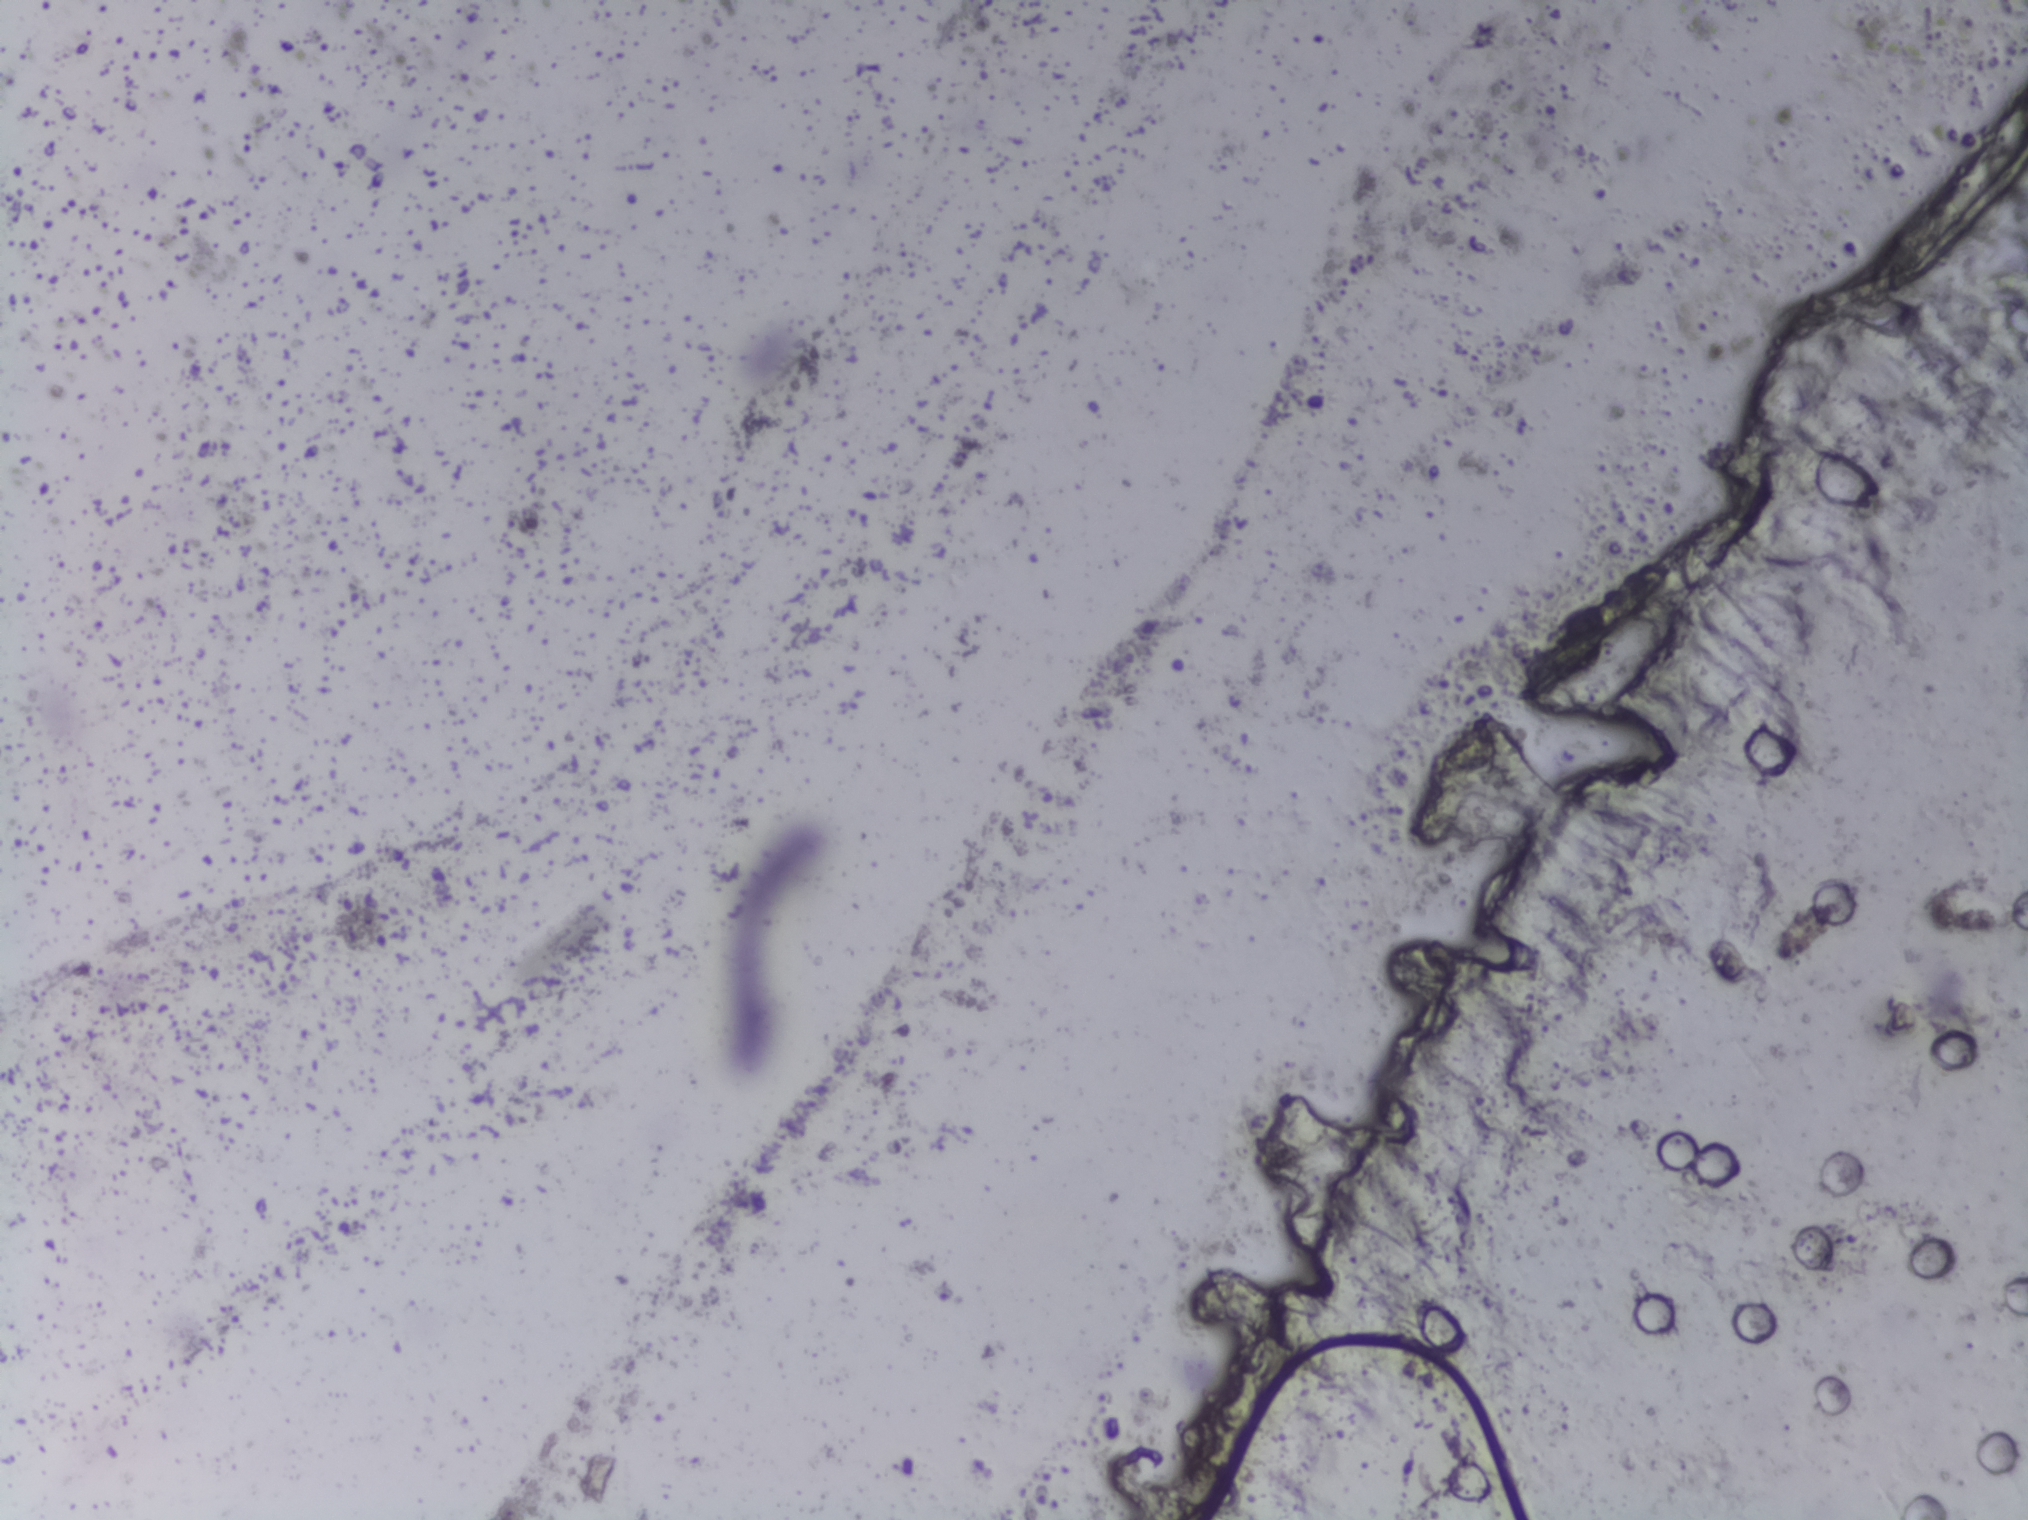
Urine filter membrane photographed through a 4× microscope objective.
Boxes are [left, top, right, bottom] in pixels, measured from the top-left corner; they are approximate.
Schistosoma eggs: none outlined.